Photograph from an automated digital microscope: urine filter membrane, 4× objective.
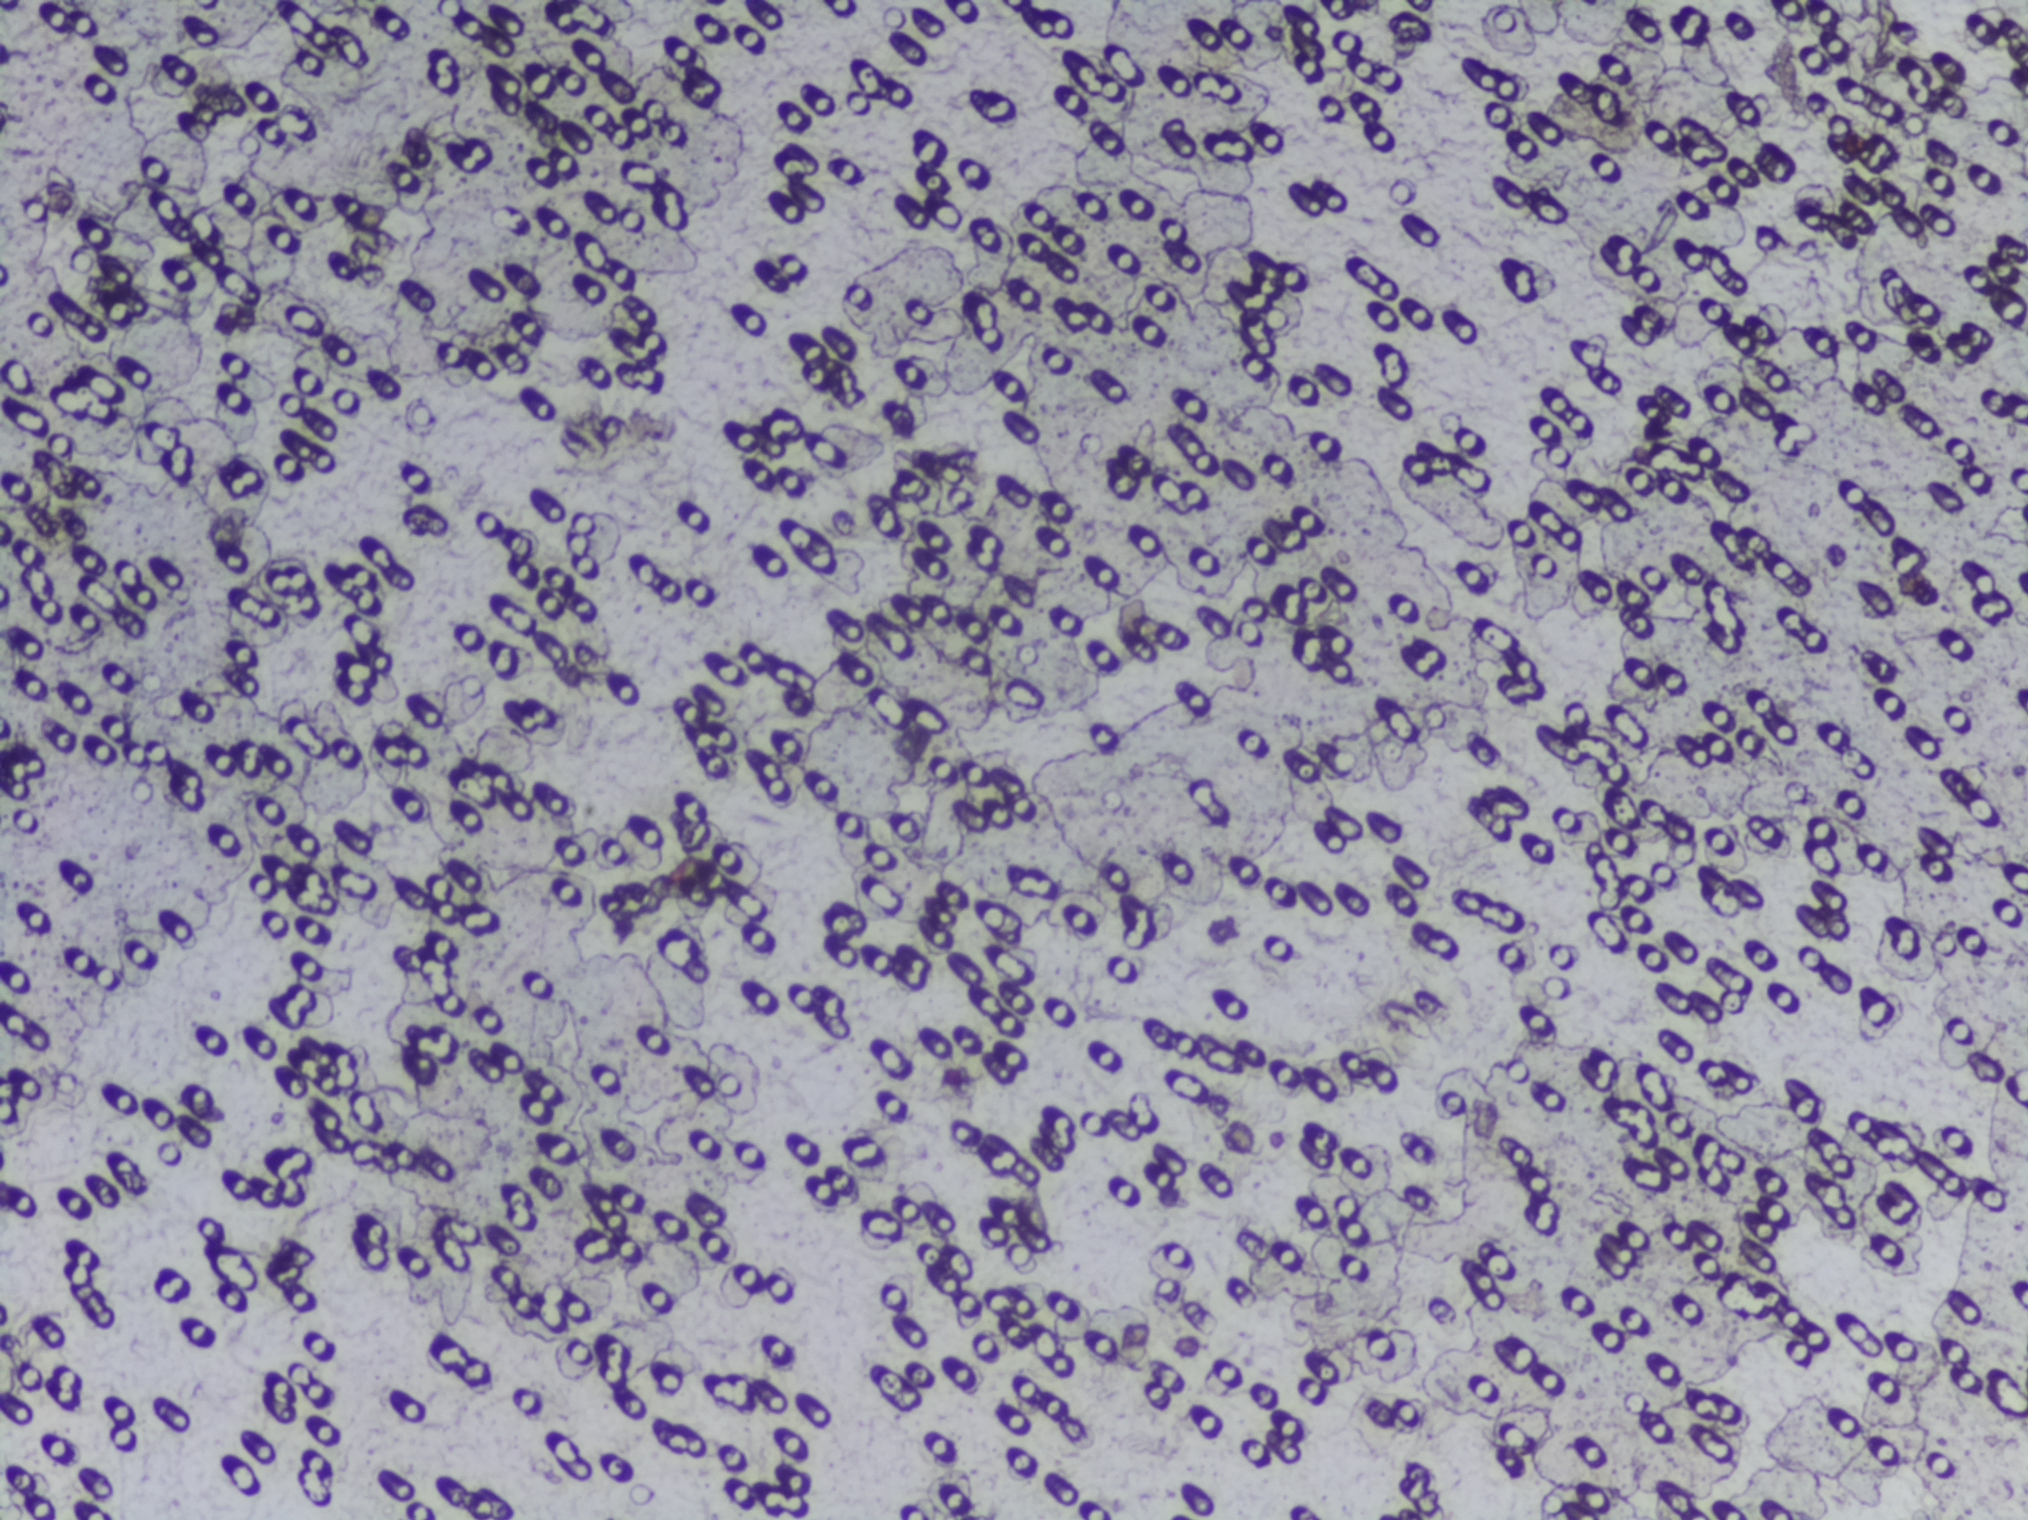
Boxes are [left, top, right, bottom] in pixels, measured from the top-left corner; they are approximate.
The expert annotation marks no Schistosoma egg in this field of view.